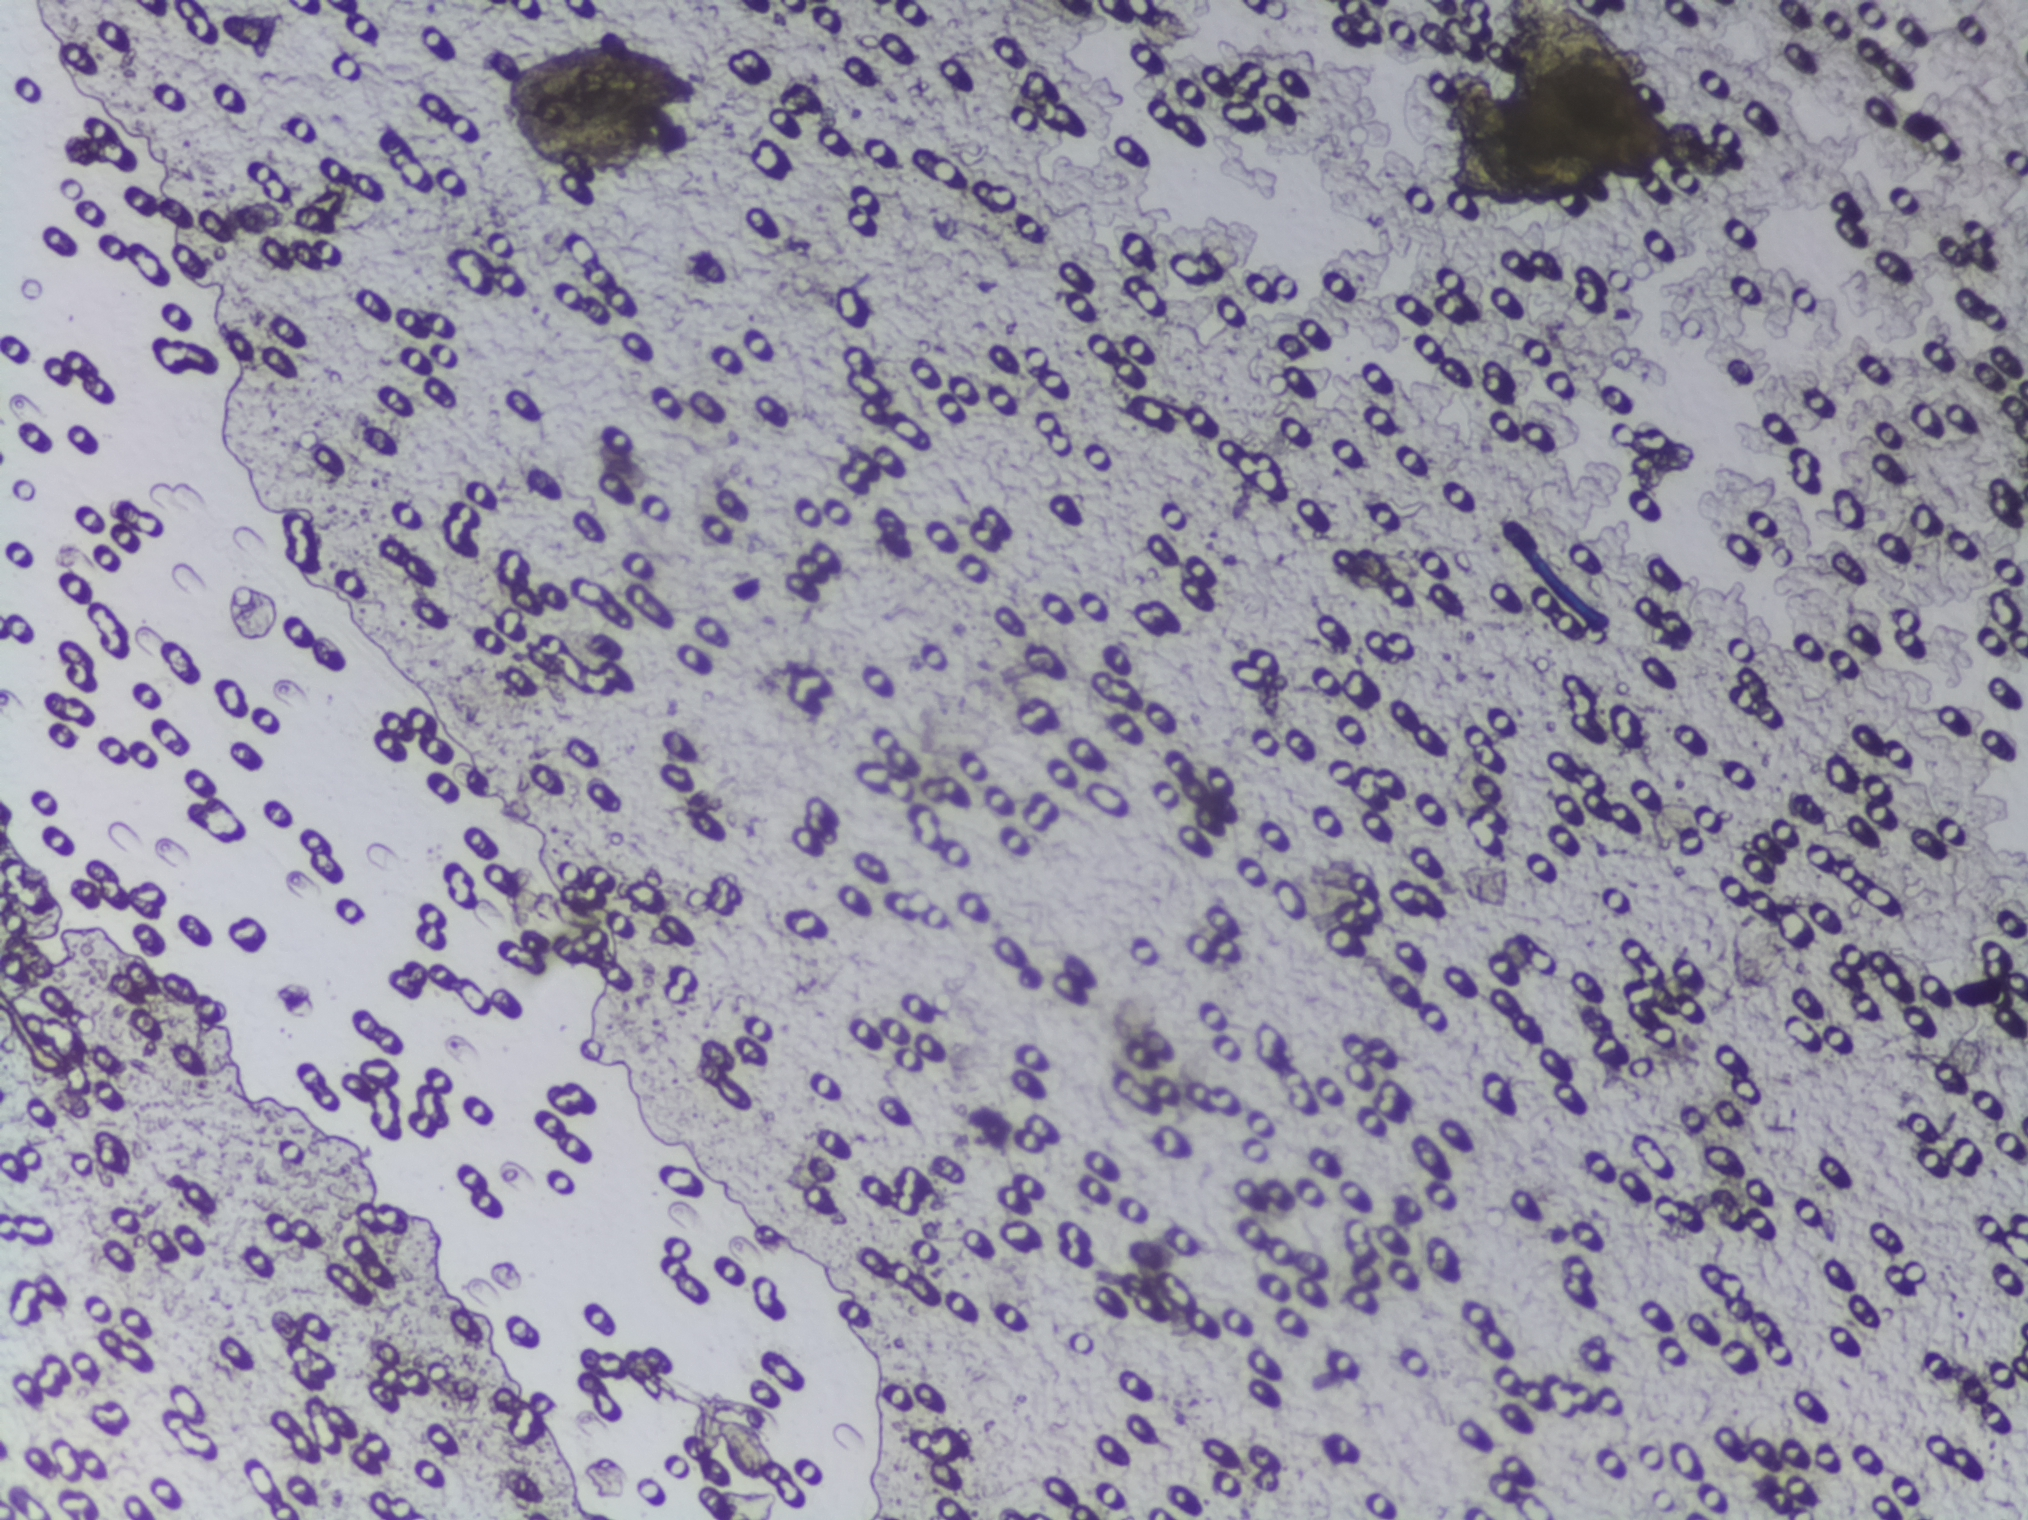
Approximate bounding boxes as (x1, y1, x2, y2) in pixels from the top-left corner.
The expert annotation outlines Schistosoma eggs at (499, 44, 706, 176). Eggs that touch can end up inside the same outlined area.
Photograph from an automated digital microscope: urine filter membrane, 4× objective. The field of view is about 1.5 mm × 1.1 mm.